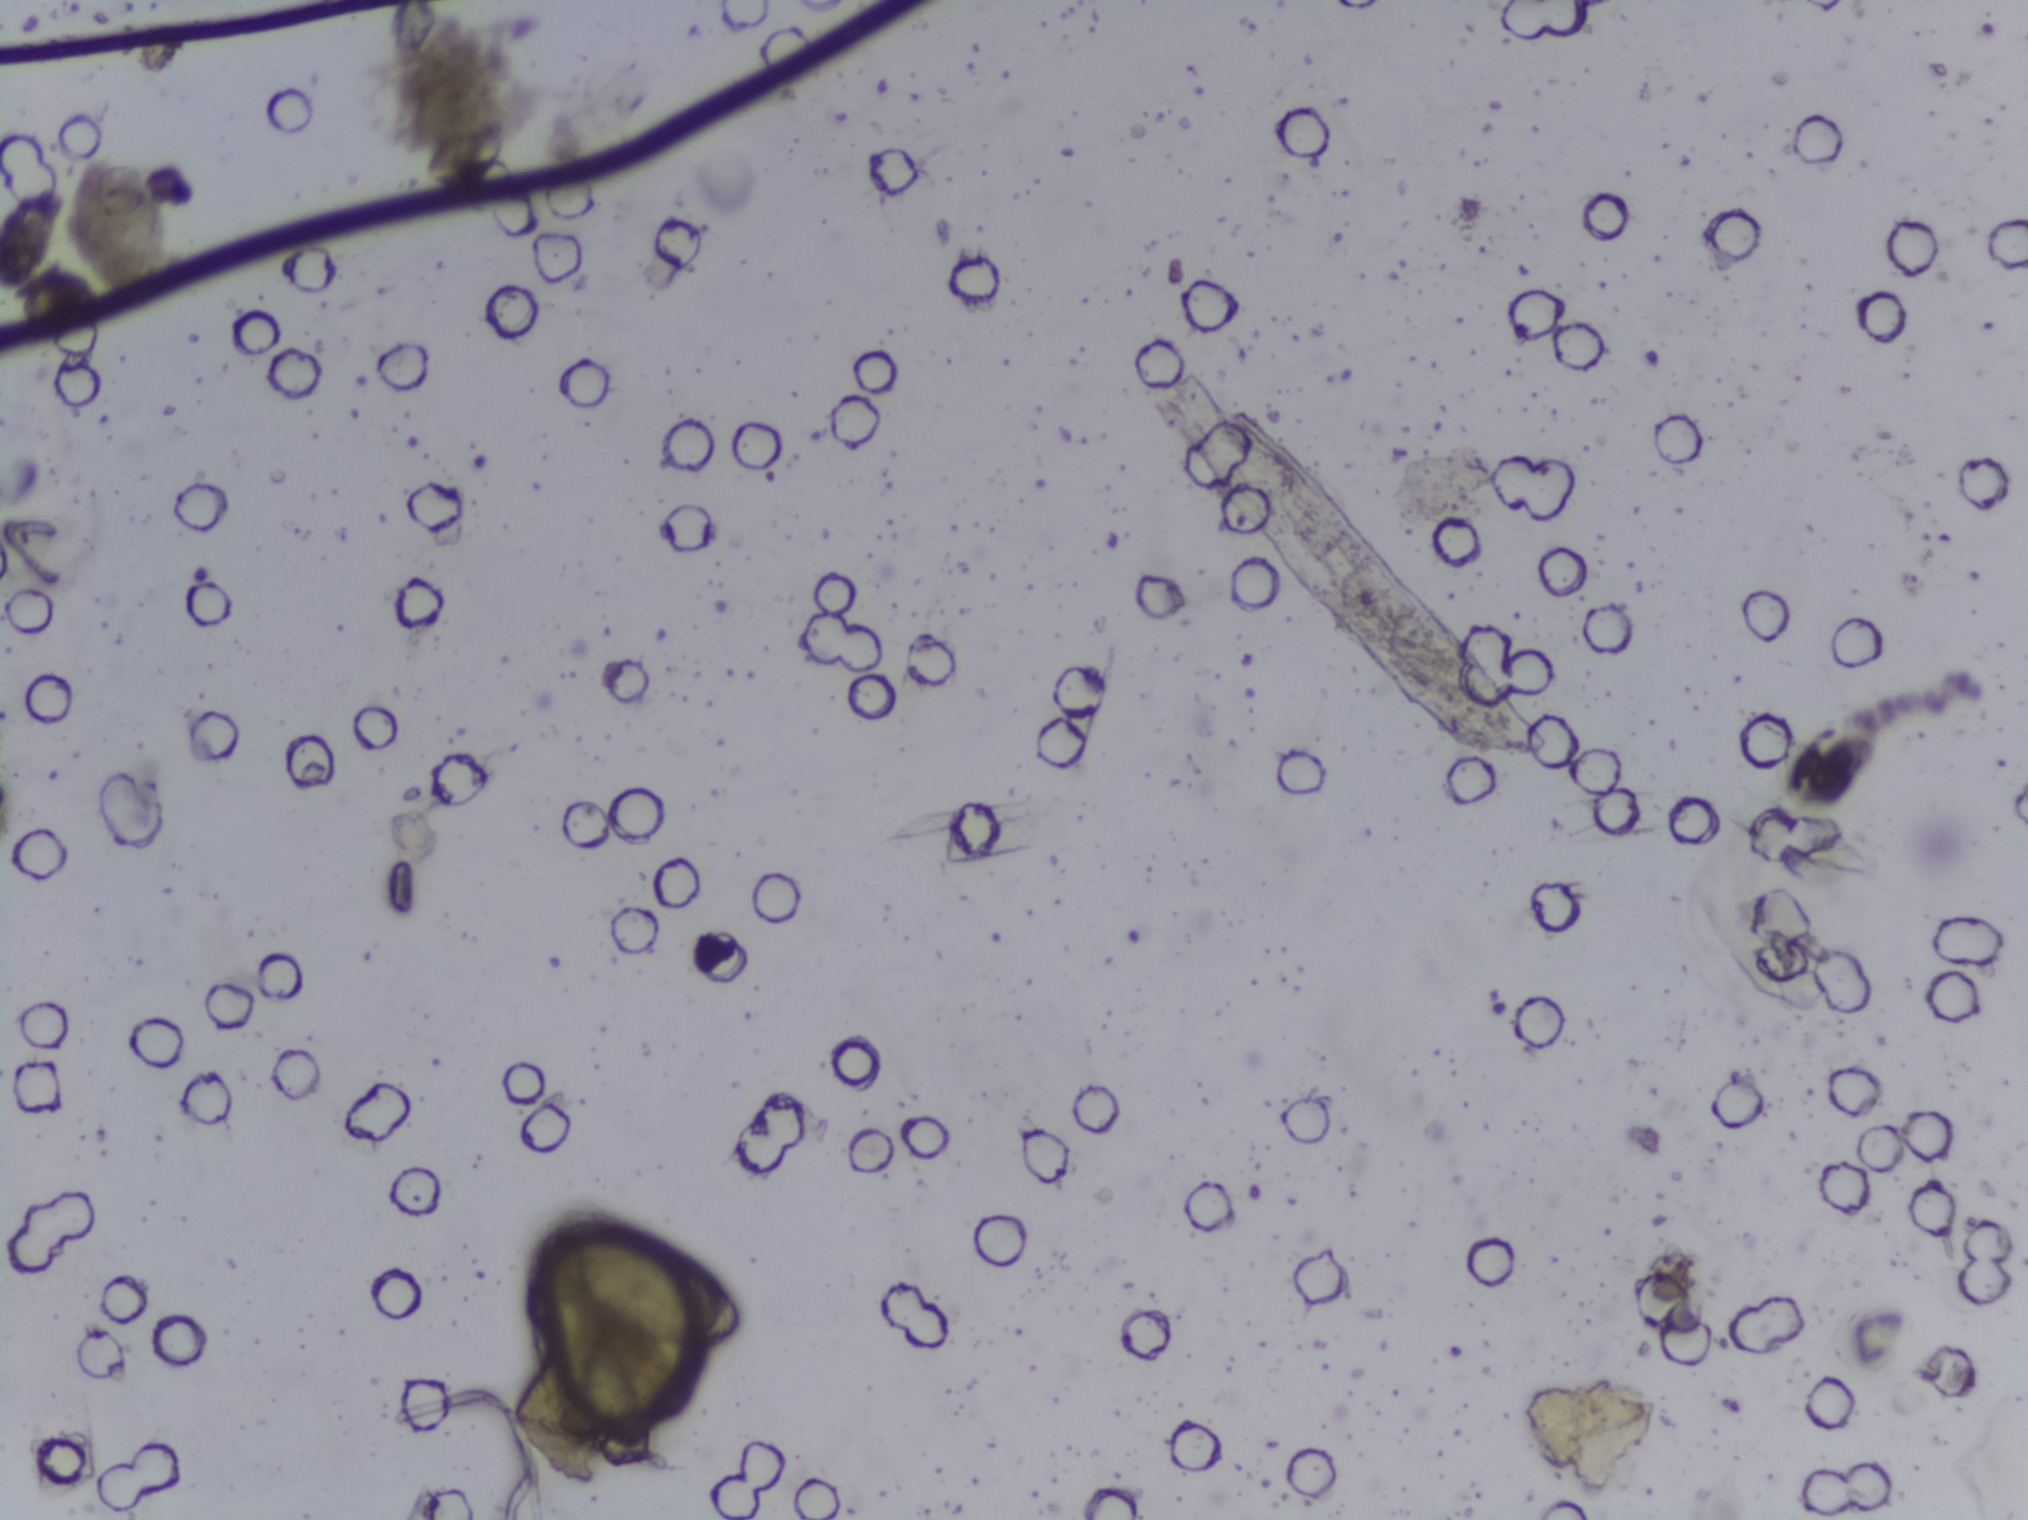
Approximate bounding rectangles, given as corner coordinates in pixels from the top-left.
The expert annotation outlines Schistosoma eggs at (x1=0, y1=183, x2=61, y2=291) (reaching the left edge of the frame) and (x1=550, y1=1213, x2=748, y2=1348) (left to right). About 0.7% of the image's pixels are marked (the marked pixels themselves, not the boxes around them). A single outlined area may contain several eggs.
Photograph from an automated digital microscope: urine filter membrane, 4× objective.